One field of view of a urine filter membrane, 4× objective, 2028 × 1520 pixels. The image covers about 1.5 × 1.1 mm of the membrane.
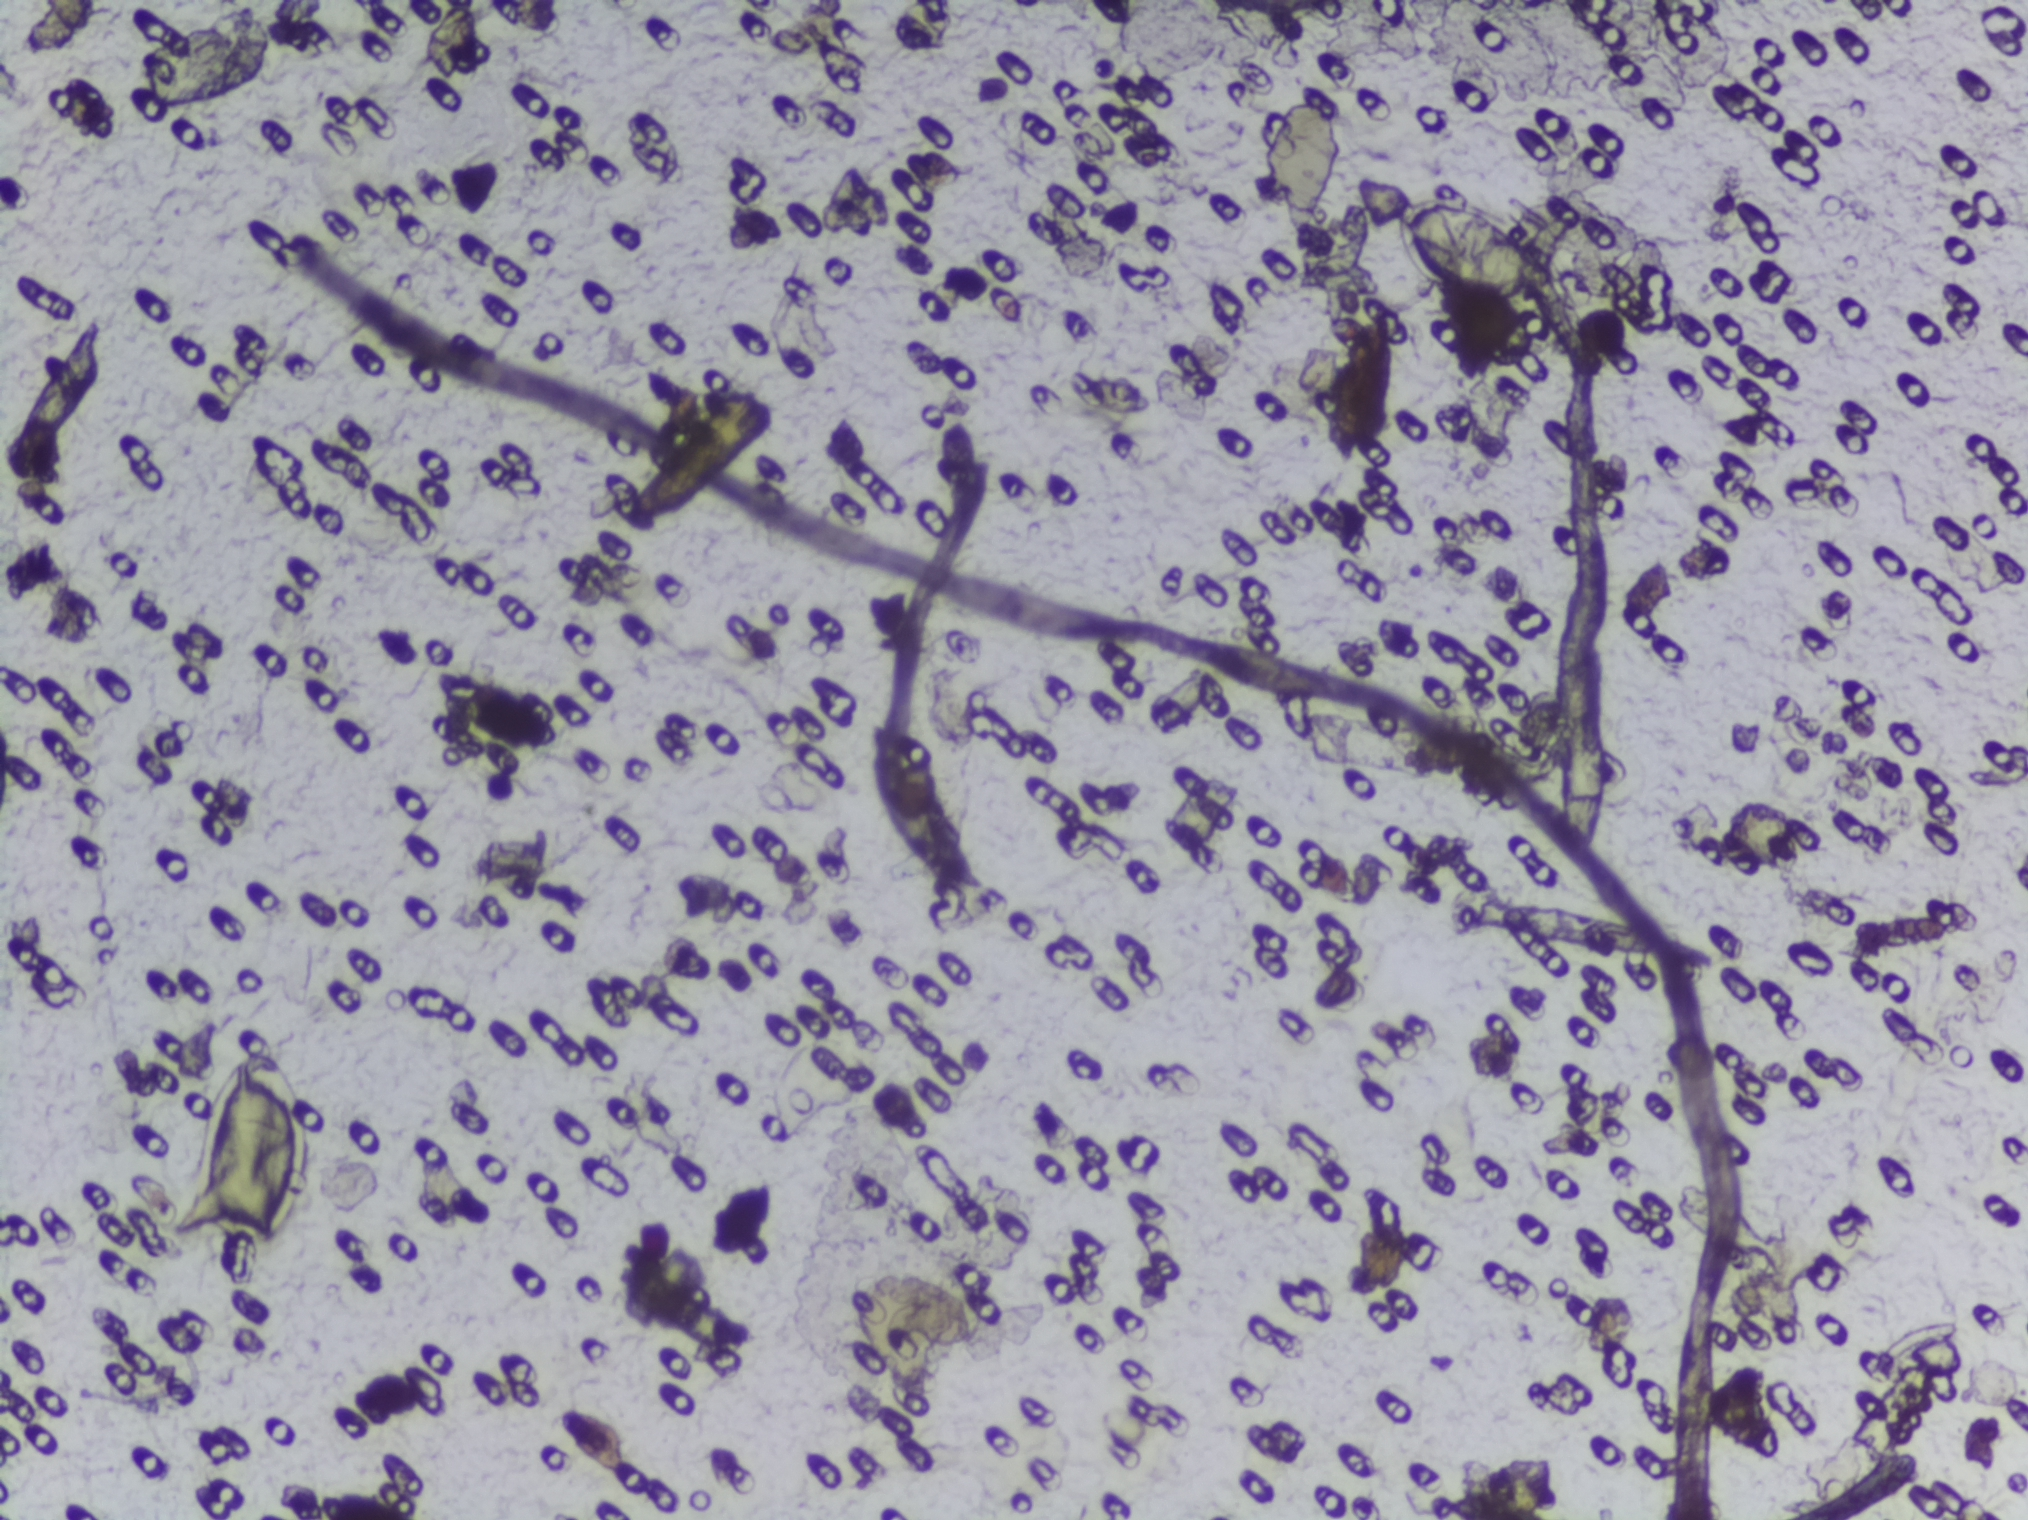
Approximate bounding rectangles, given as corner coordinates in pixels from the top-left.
Schistosoma eggs are outlined in two areas of this image, listed from left to right: (x1=170, y1=1031, x2=331, y2=1265) and (x1=1360, y1=176, x2=1550, y2=312). A single outlined area may contain several eggs.